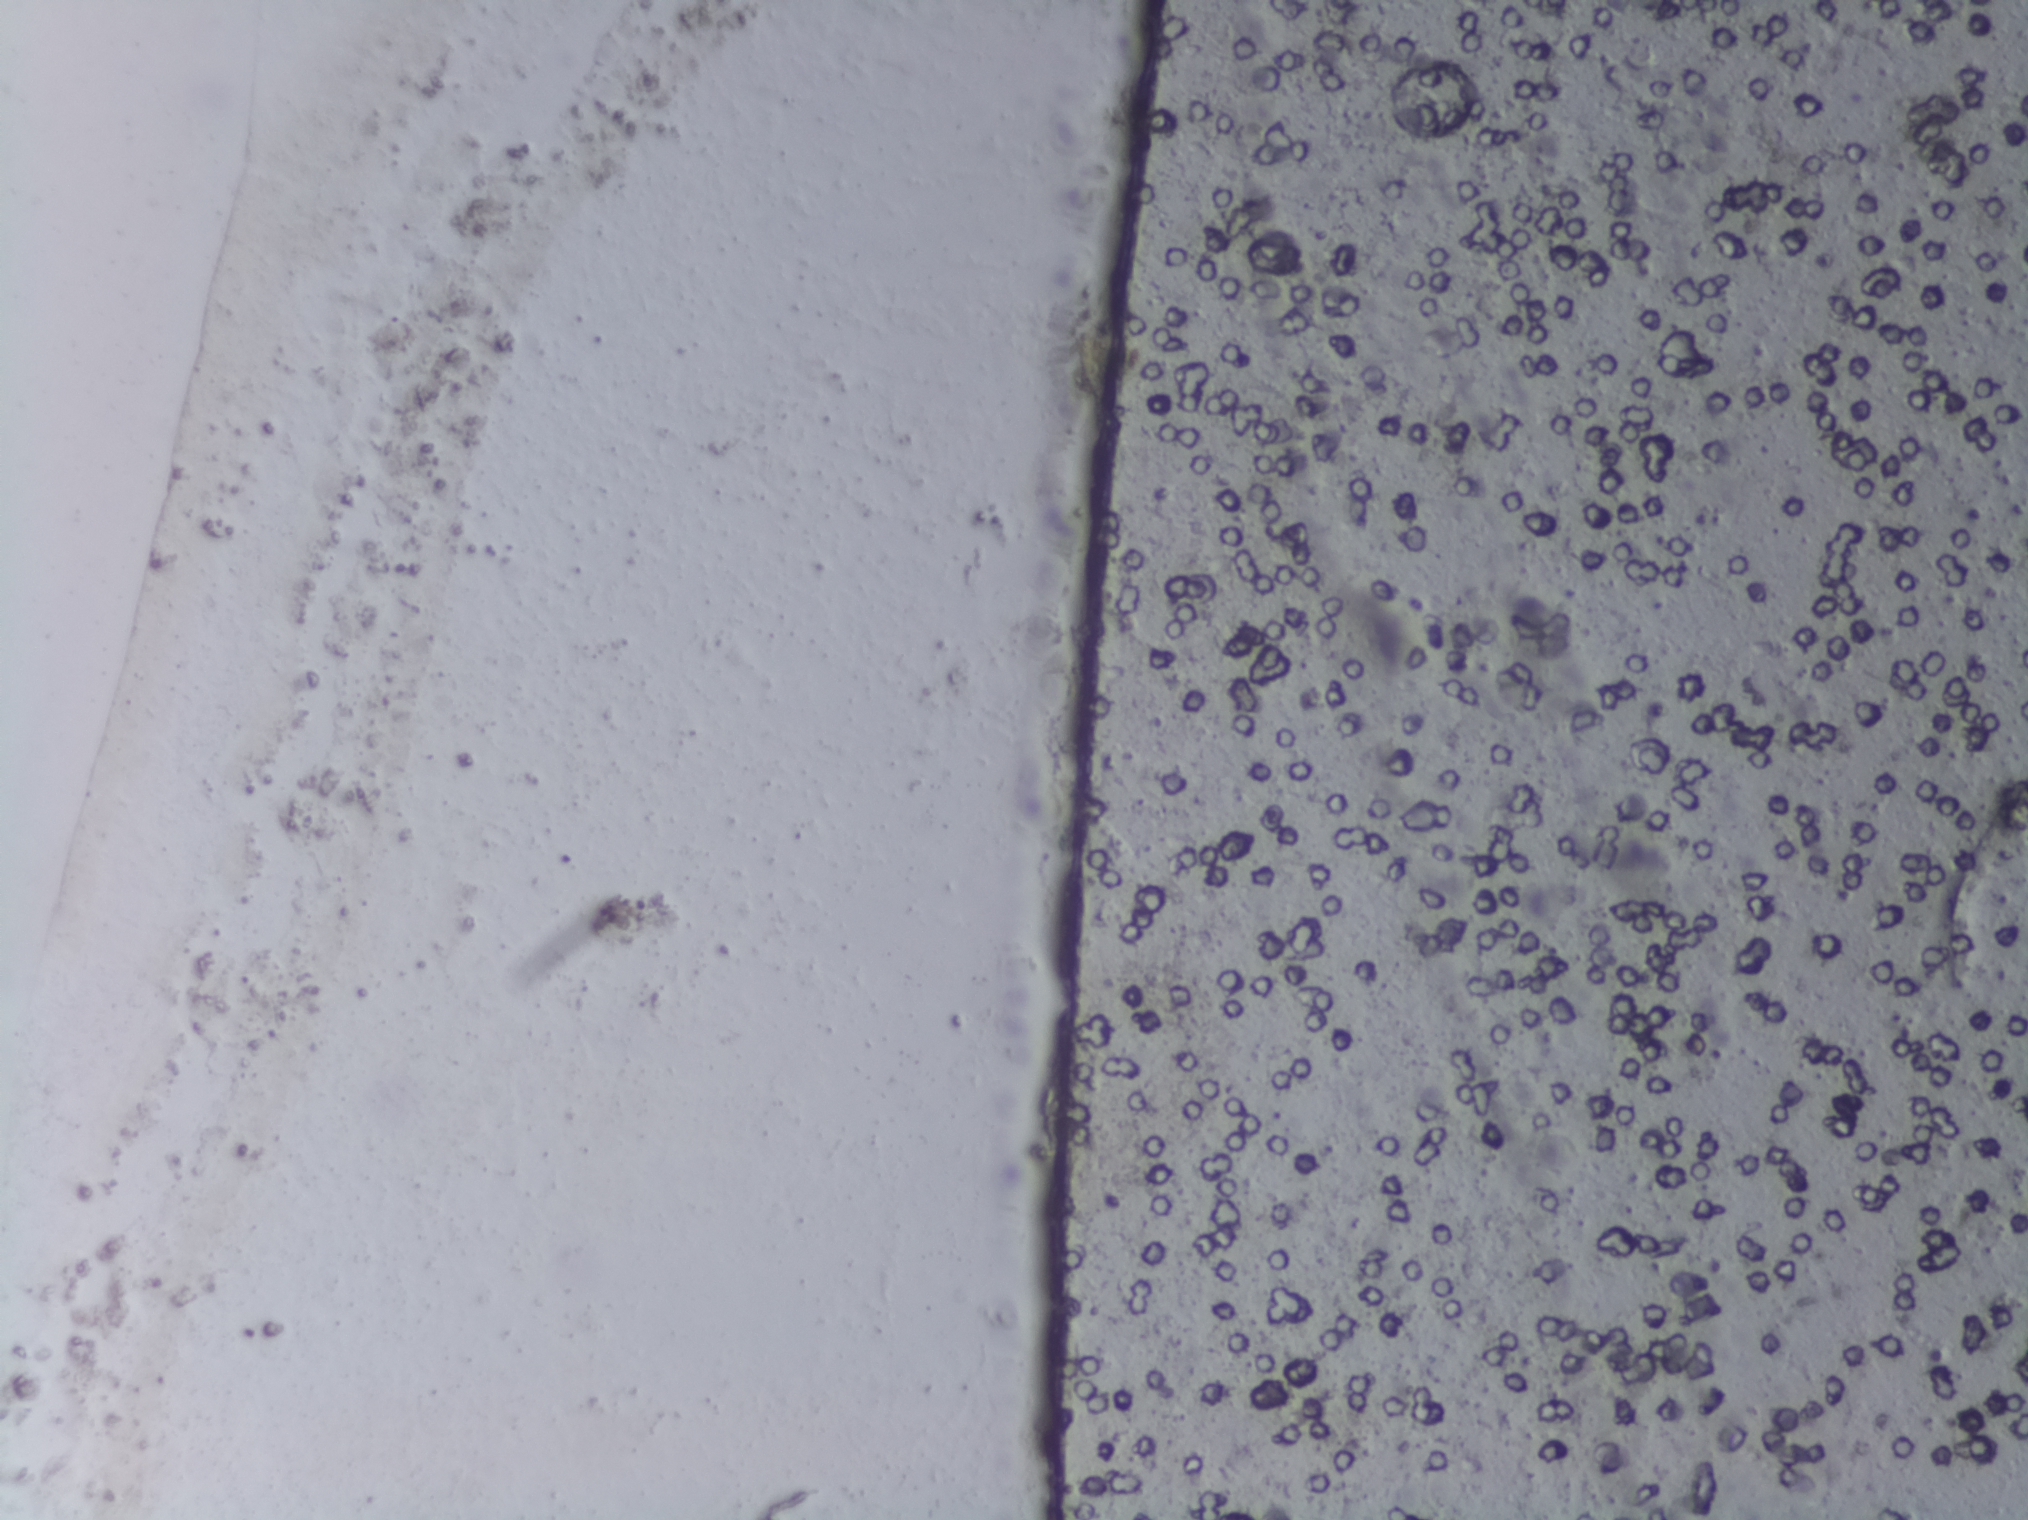
One field of view of a urine filter membrane, 4× objective, 2028 × 1520 pixels.
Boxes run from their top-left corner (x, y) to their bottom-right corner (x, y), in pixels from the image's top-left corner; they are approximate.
The expert annotation marks no Schistosoma egg in this field of view.